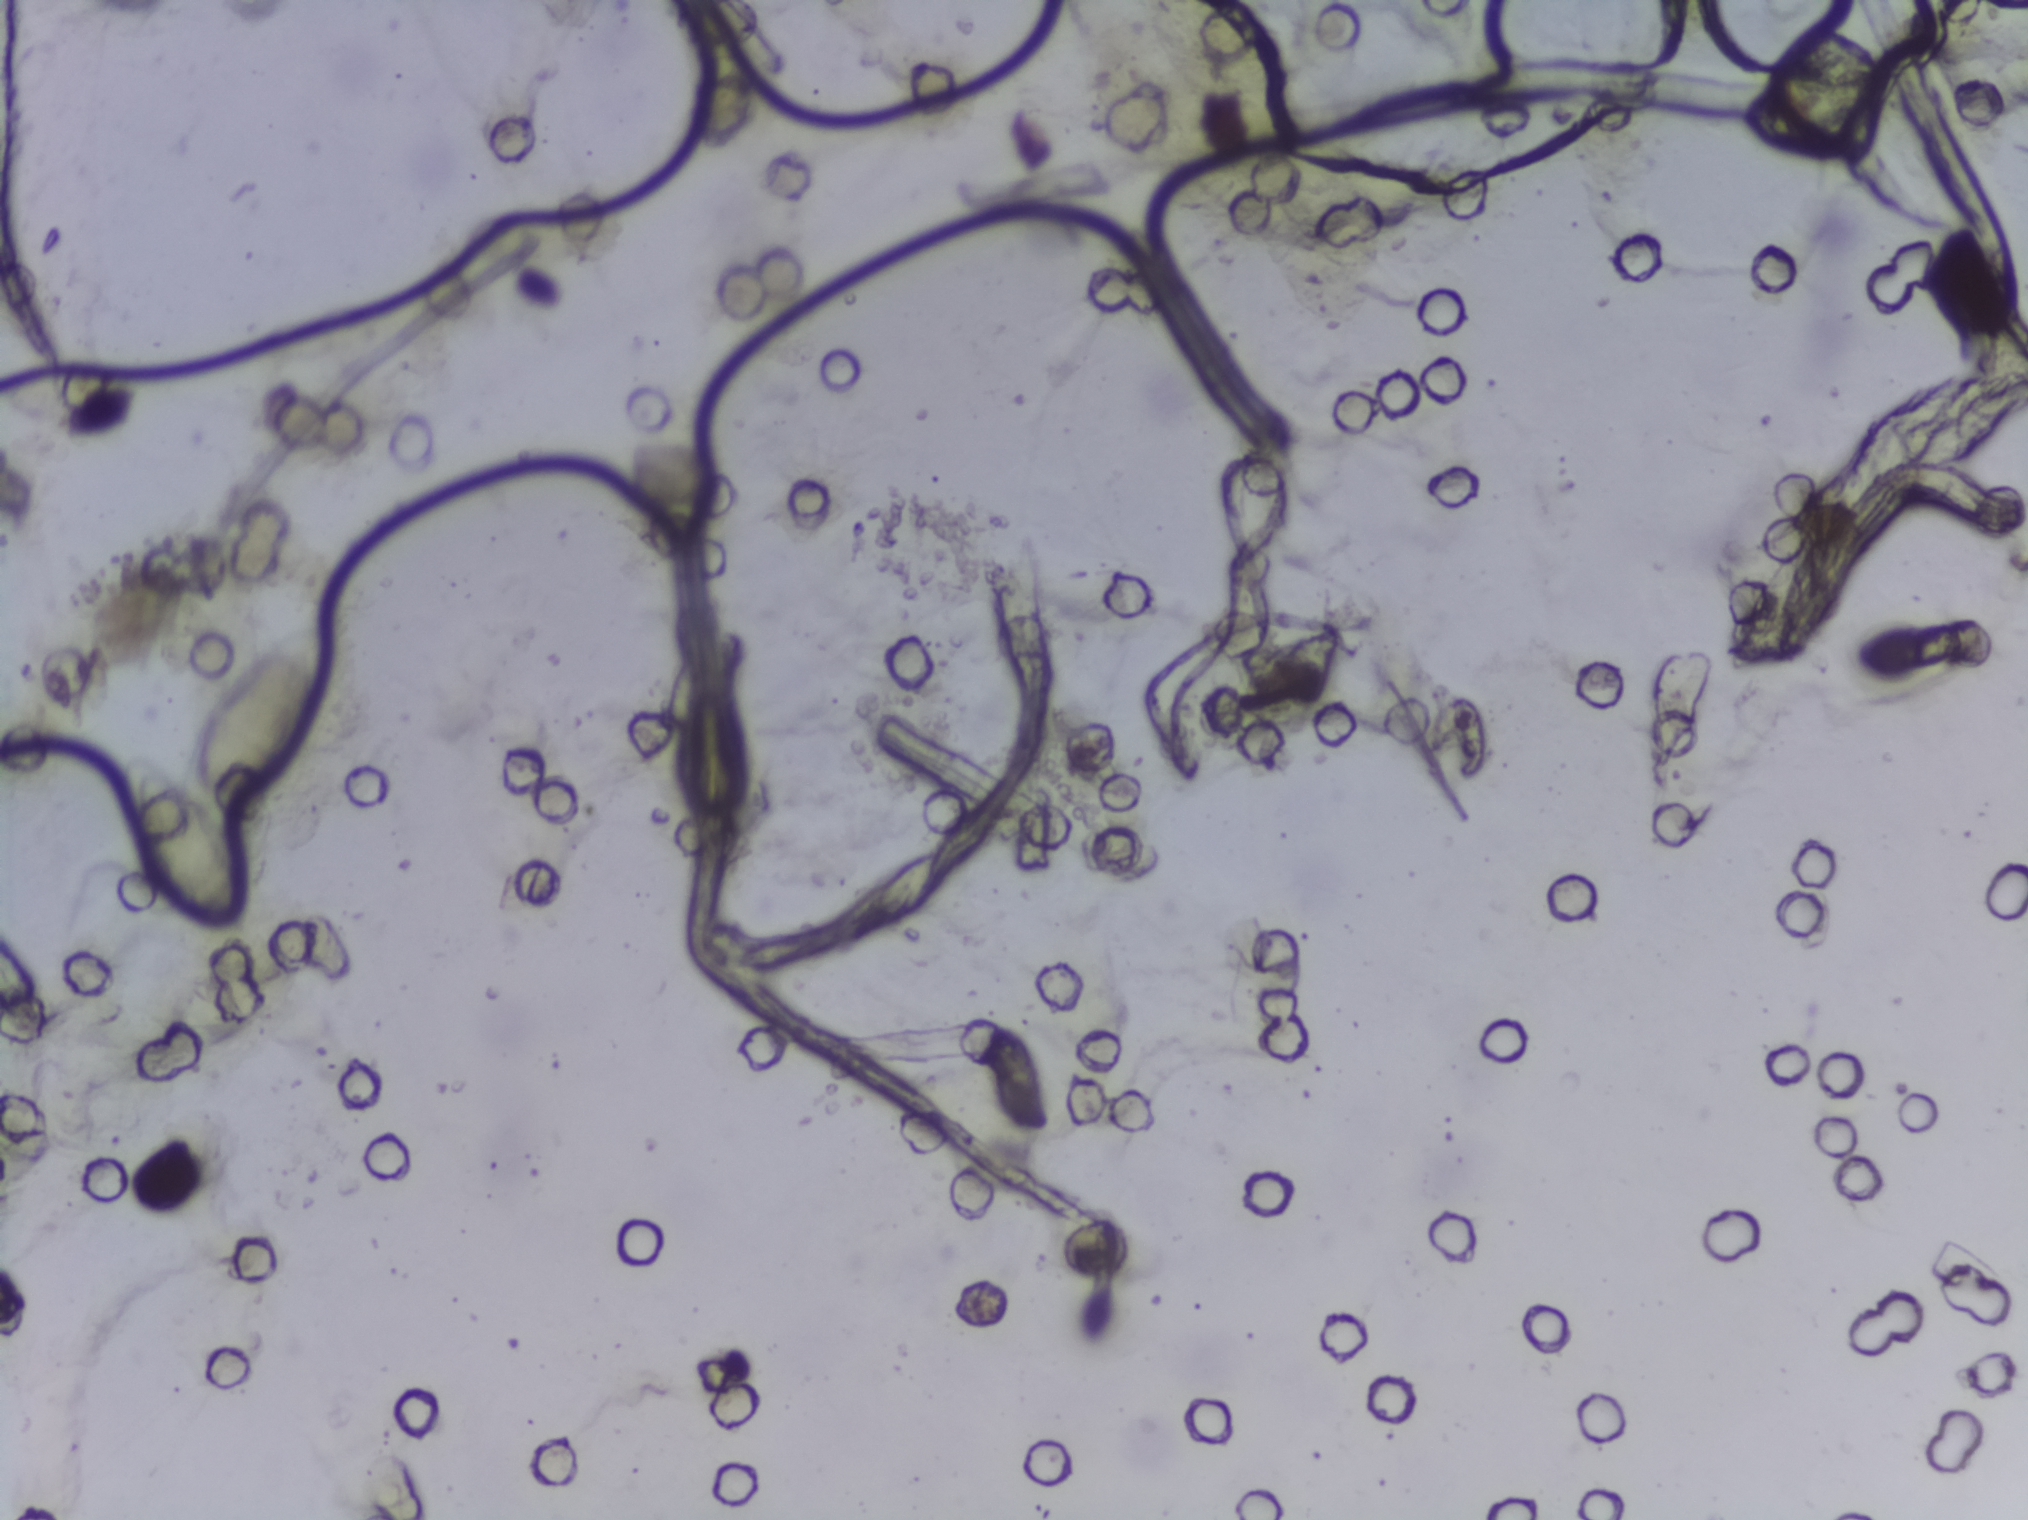
Photomicrograph of a urine filtration membrane, 4× objective.
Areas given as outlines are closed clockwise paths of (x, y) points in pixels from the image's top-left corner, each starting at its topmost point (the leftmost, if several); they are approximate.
One area of this image is outlined as Schistosoma eggs: outline (317, 620), (335, 628), (338, 655), (329, 707), (317, 730), (265, 787), (208, 803), (224, 824), (250, 893), (245, 930), (217, 934), (172, 903), (146, 867), (136, 760), (183, 778), (189, 744), (215, 690), (282, 631). About 1.0% of the image's pixels are marked (the marked pixels themselves, not the outline around them). An outlined area can hold more than one egg.